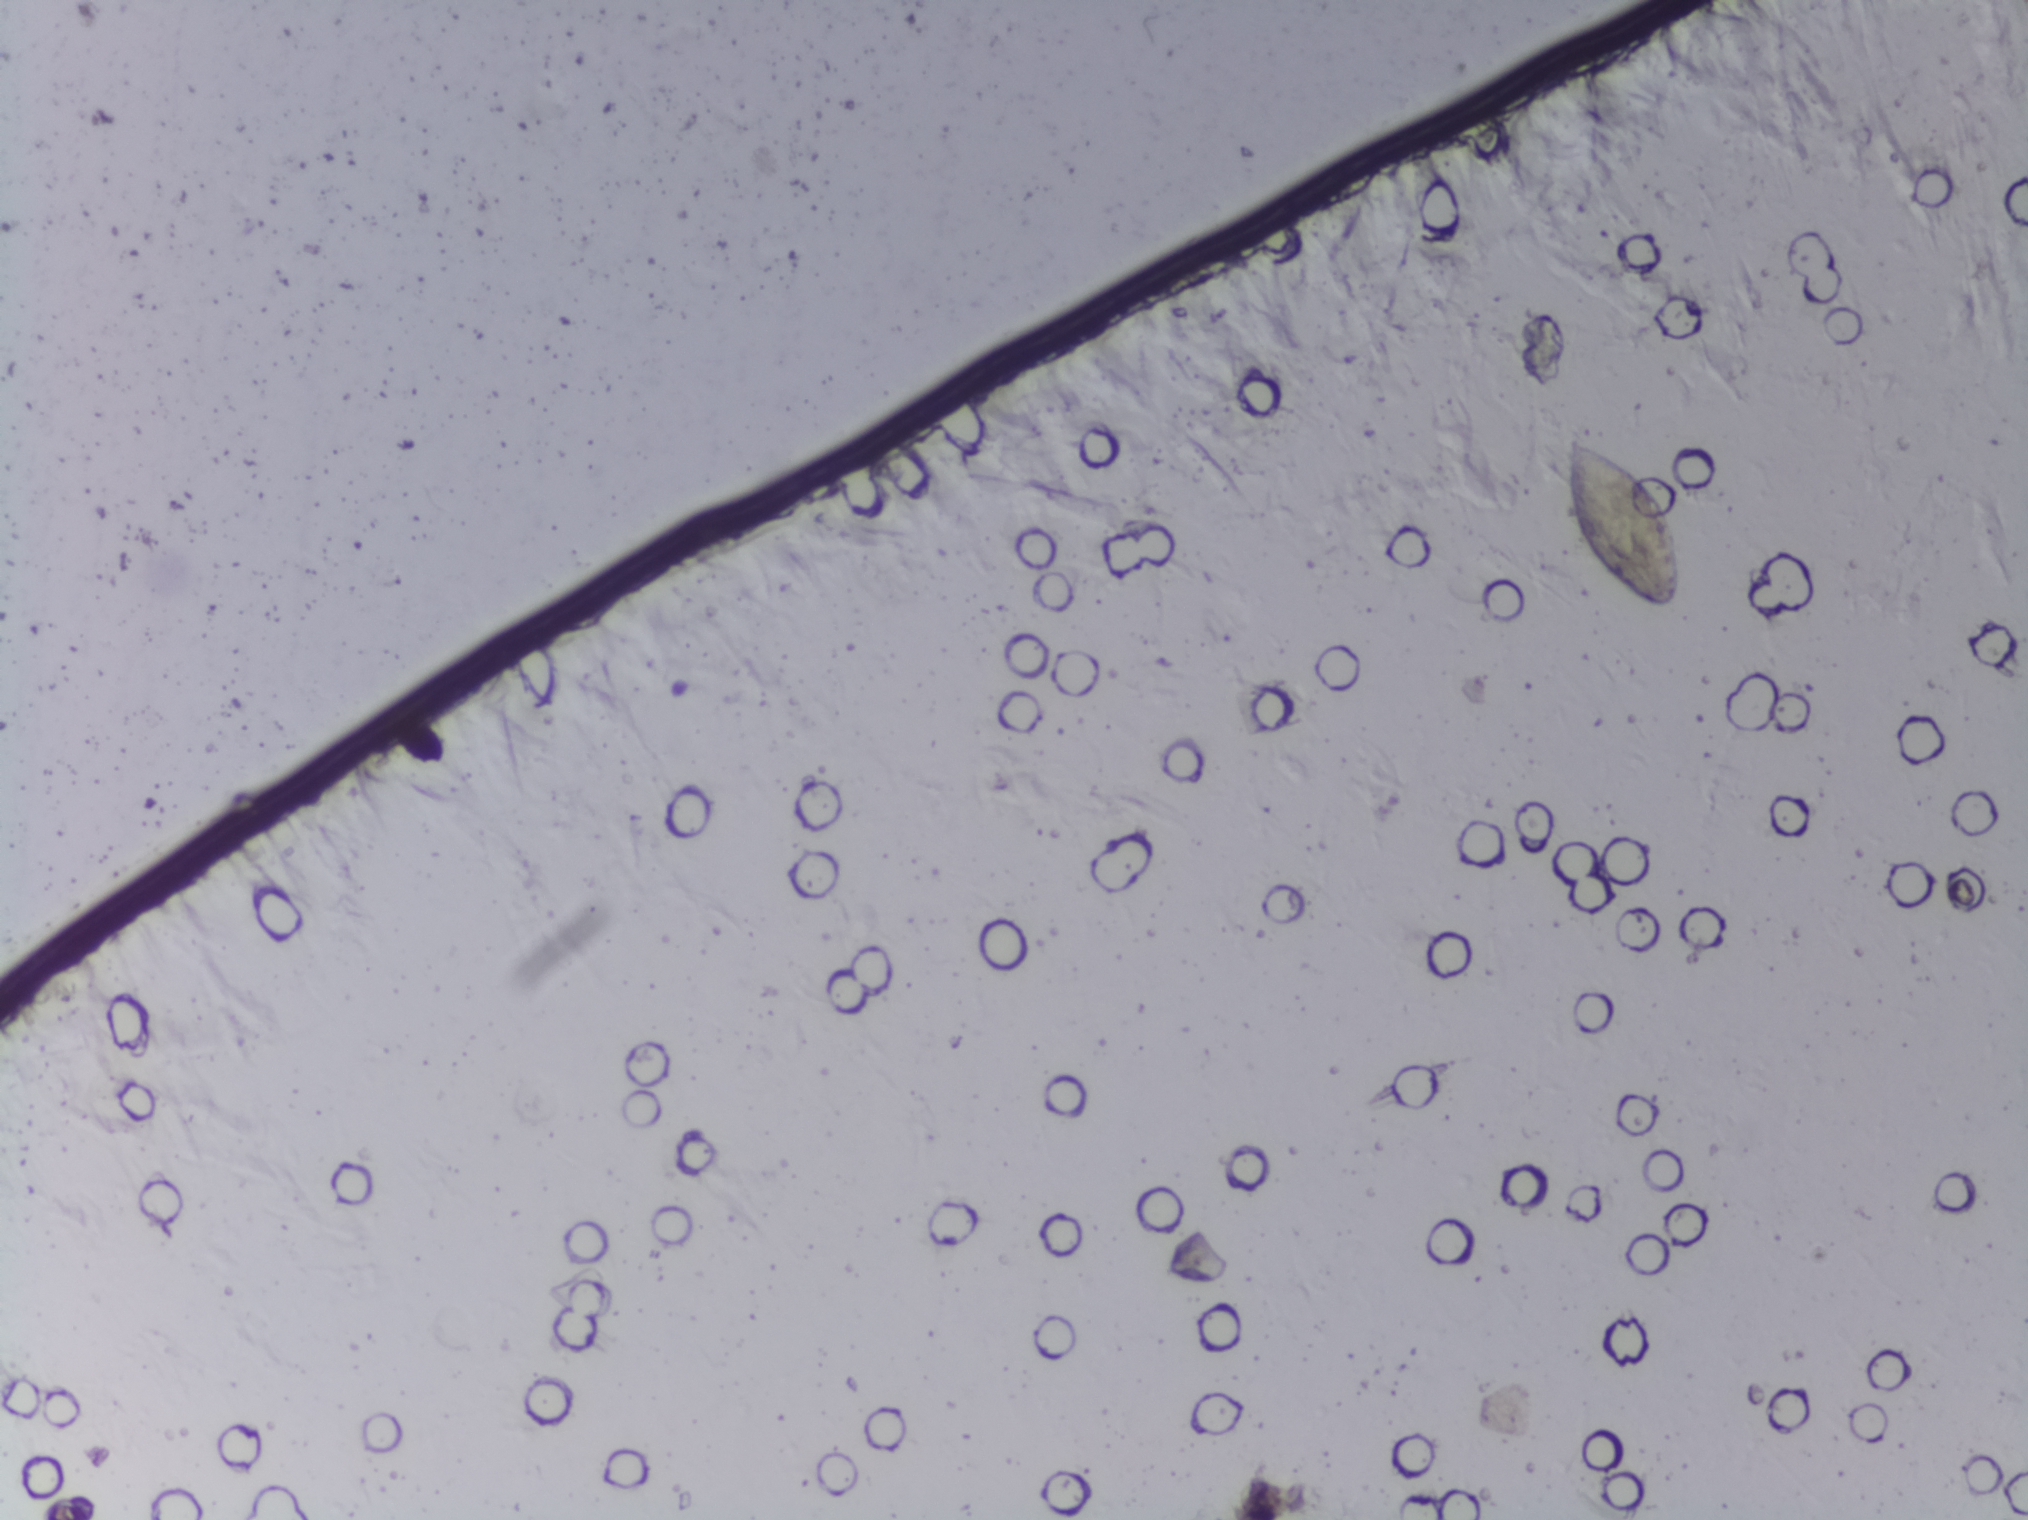
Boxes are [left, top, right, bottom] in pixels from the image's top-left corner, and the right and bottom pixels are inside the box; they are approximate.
{"schistosoma_egg_areas_xyxy_px": [[1568, 437, 1680, 611]]}
The marked pixels themselves, not the box around them, cover about 0.4% of the image. An outlined area can hold more than one egg.
Urine filtration membrane under a 4× objective, photographed by an automated digital microscope.